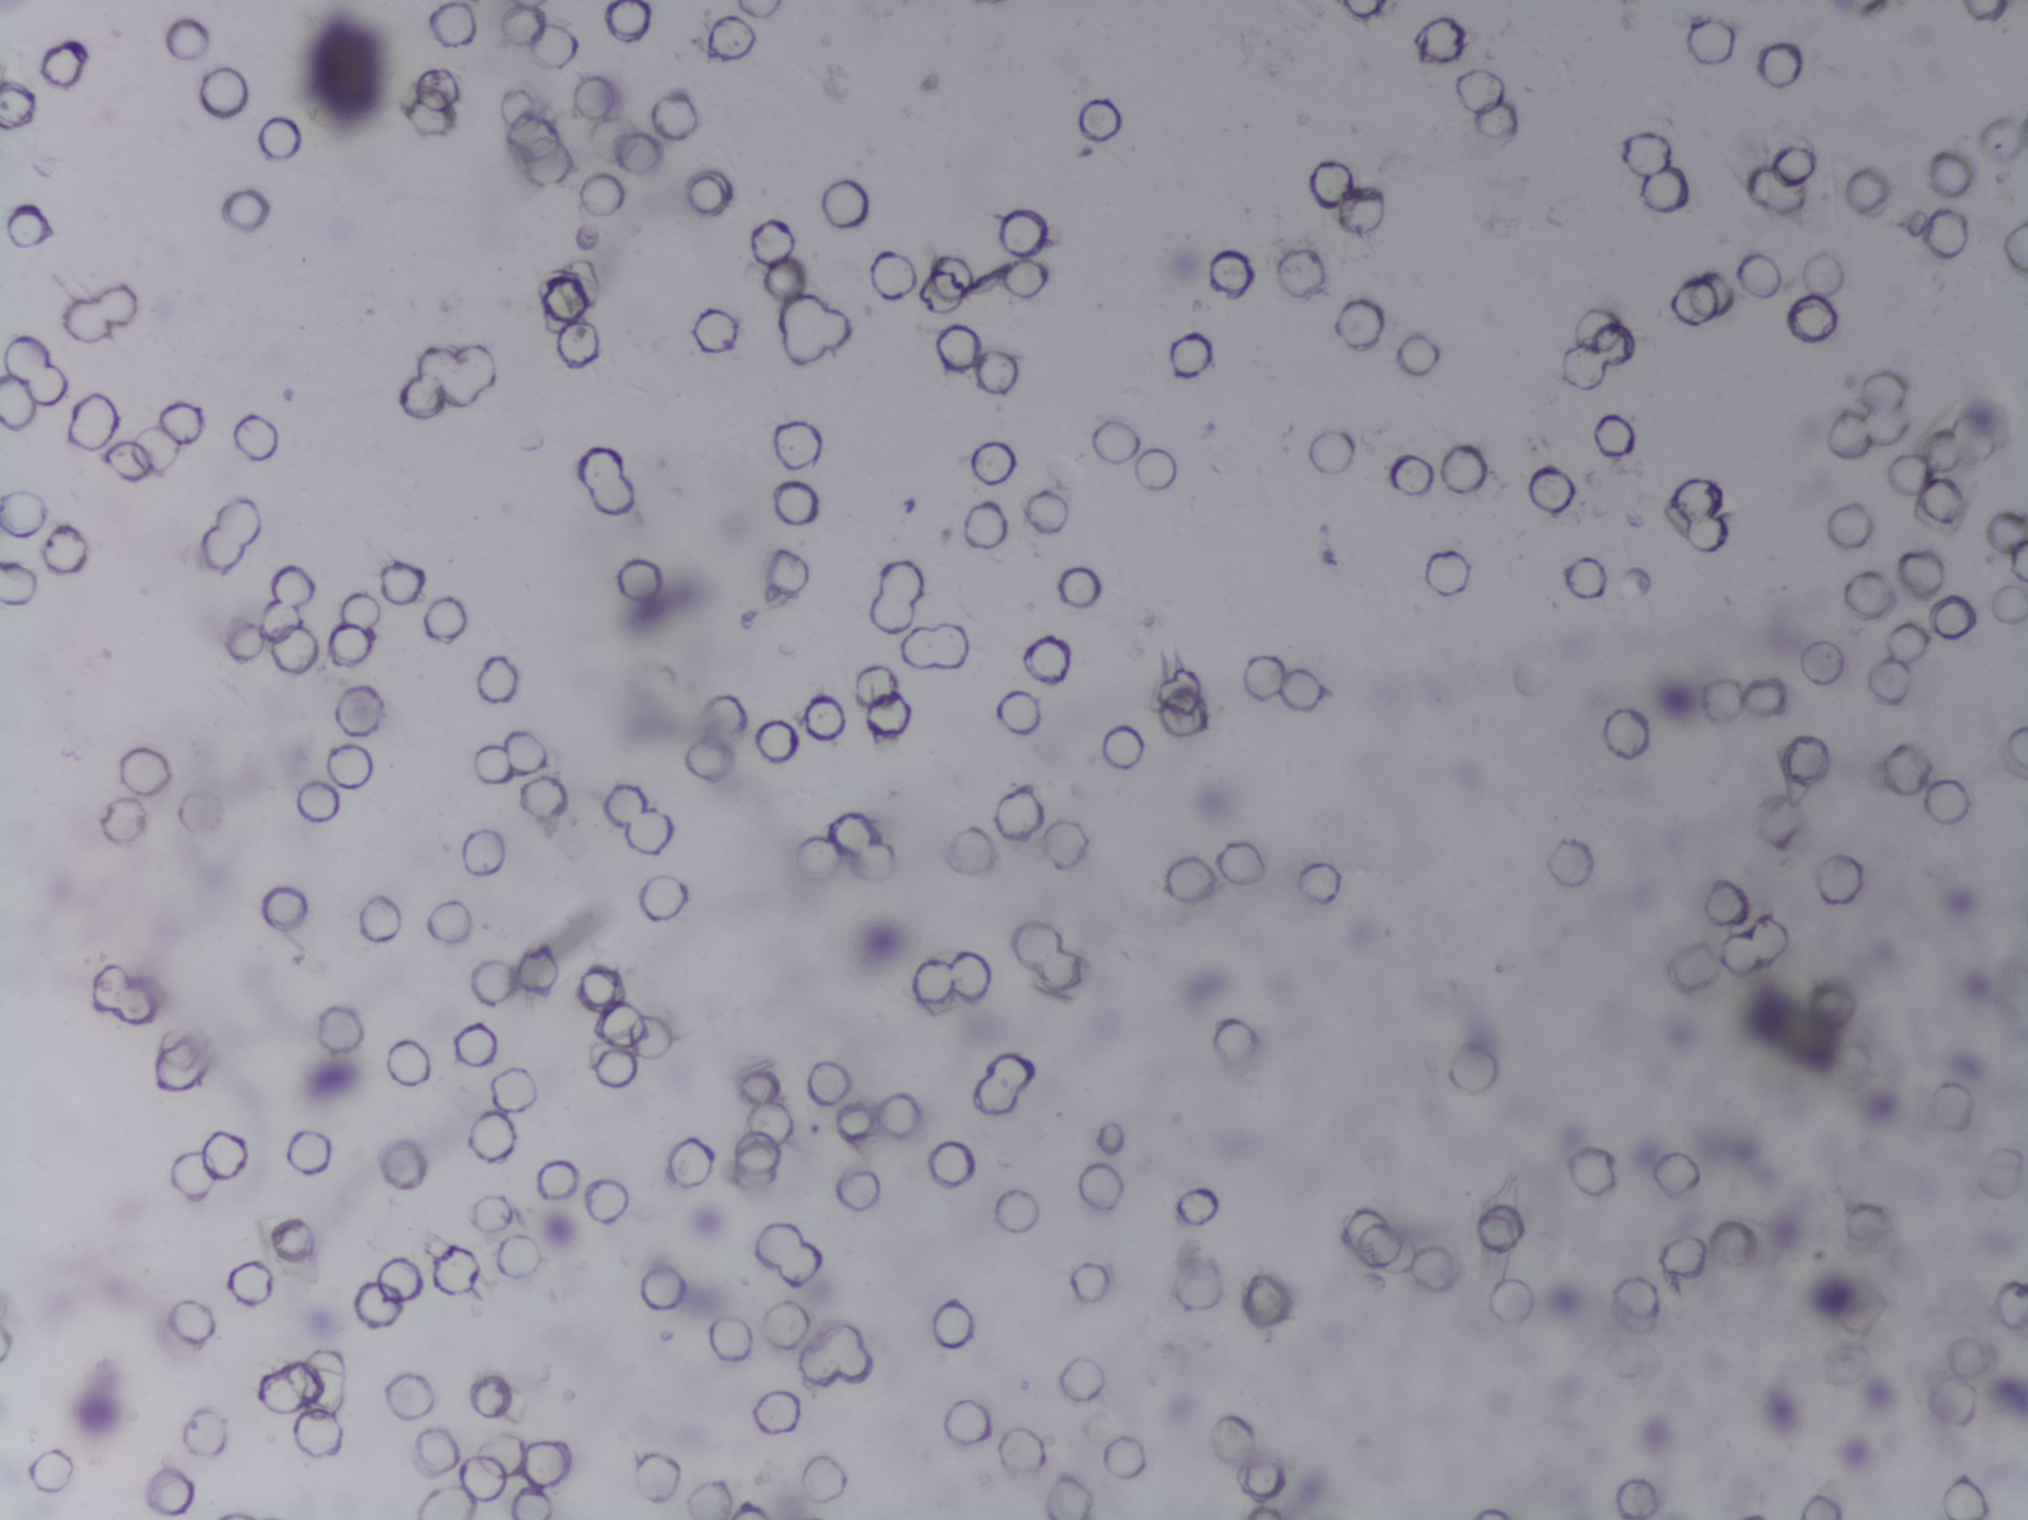
One field of view of a urine filter membrane, 4× objective, 2028 × 1520 pixels.
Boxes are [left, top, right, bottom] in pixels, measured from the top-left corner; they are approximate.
The expert annotation marks no Schistosoma egg in this field of view.